Microscope photograph (4× objective) of a membrane that a urine sample was filtered through.
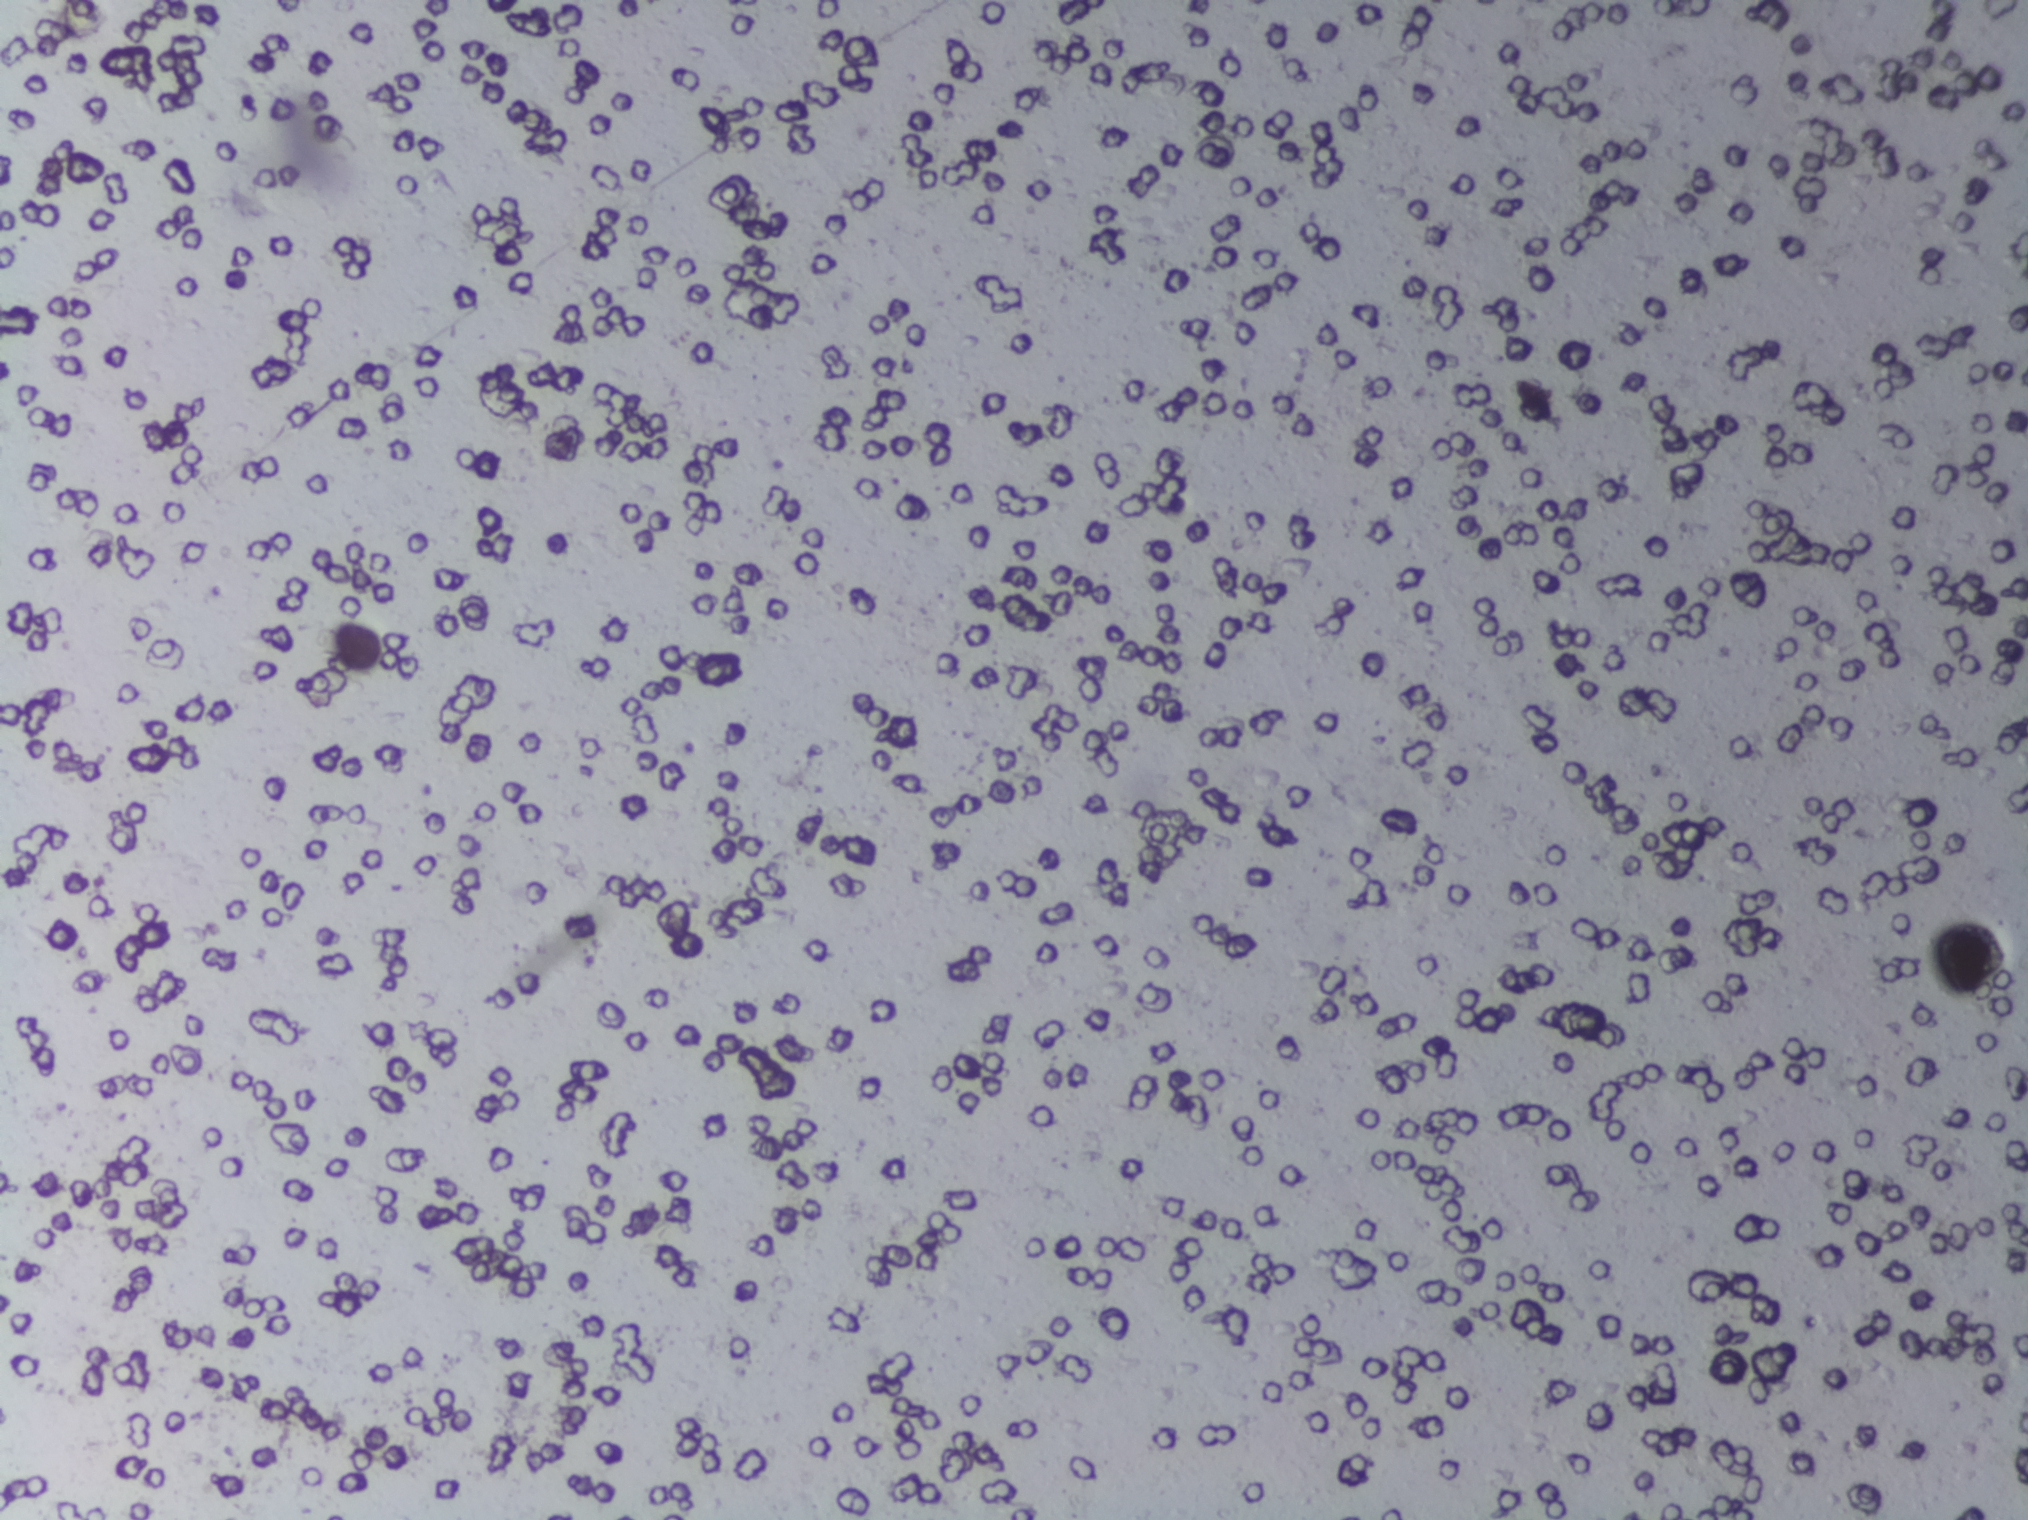
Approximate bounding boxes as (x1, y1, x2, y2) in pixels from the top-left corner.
No area of this image was outlined as a Schistosoma egg.